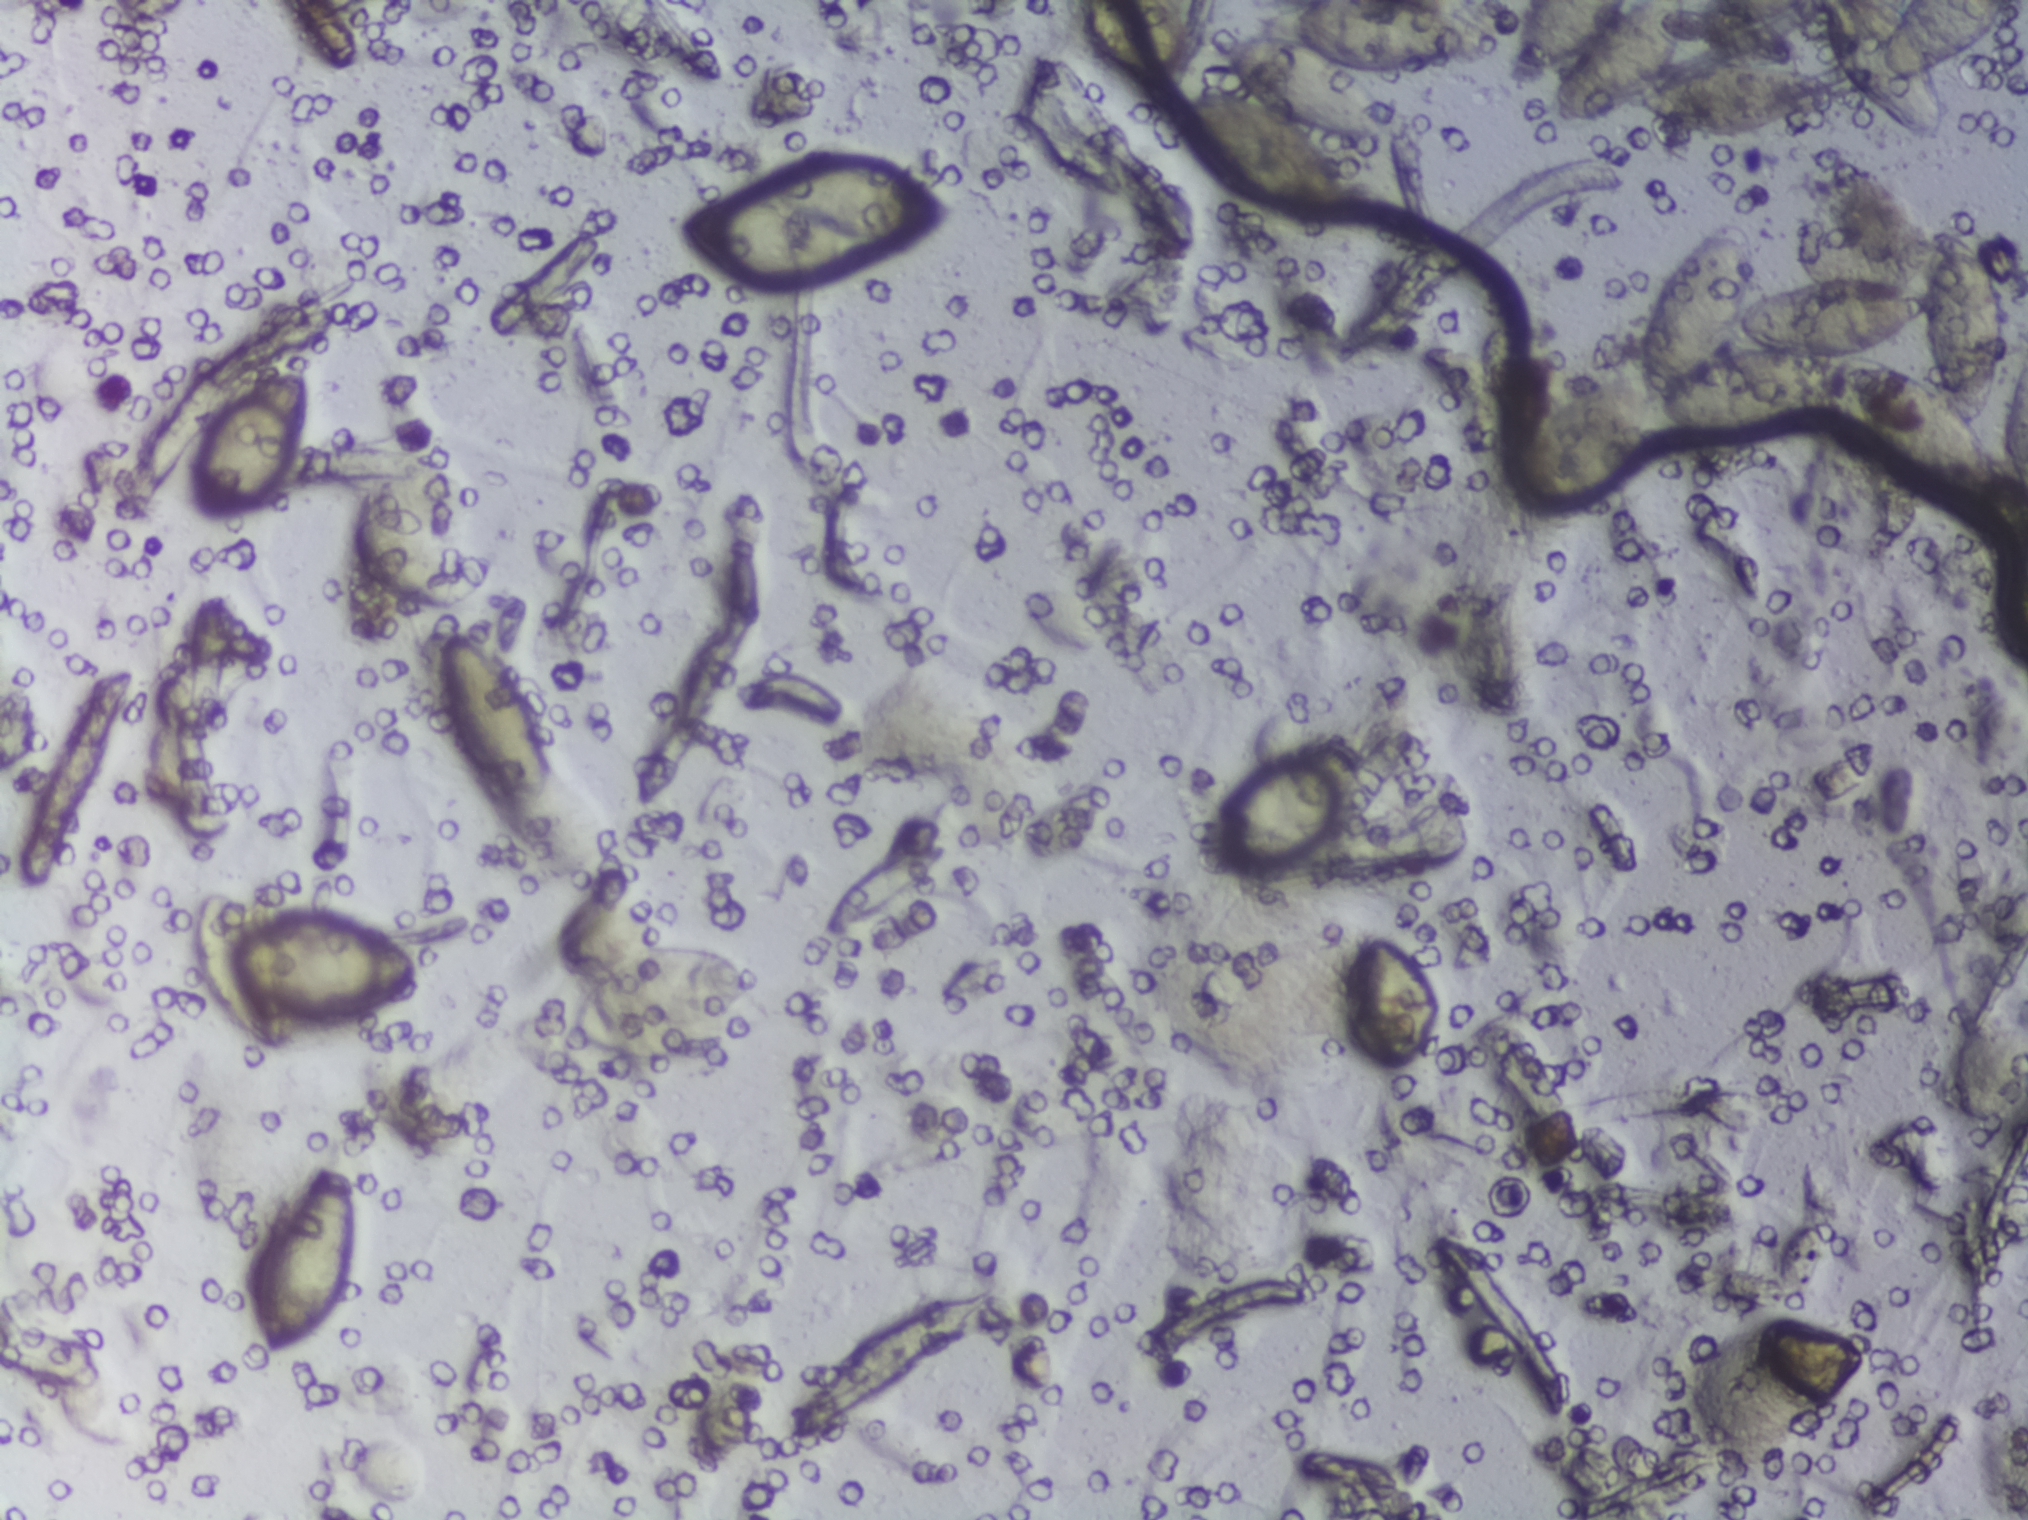
Urine filtration membrane under a 4× objective, photographed by an automated digital microscope.
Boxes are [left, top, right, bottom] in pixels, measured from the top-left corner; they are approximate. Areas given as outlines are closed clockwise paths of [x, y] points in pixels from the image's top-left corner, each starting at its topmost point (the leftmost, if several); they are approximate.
Ten areas of this image are outlined as Schistosoma eggs, from left to right: box [189, 367, 314, 521]; box [196, 891, 421, 1058]; box [247, 1166, 355, 1358]; box [434, 627, 551, 804]; box [579, 941, 756, 1037]; box [676, 157, 959, 294]; box [1175, 0, 1473, 213] (reaching the top edge of the frame); box [1507, 0, 1835, 142] (reaching the top edge of the frame); outline [1727, 221], [1751, 221], [1758, 234], [1744, 303], [1814, 275], [1882, 278], [1916, 290], [1932, 241], [1949, 223], [1967, 230], [1998, 276], [2003, 301], [2003, 364], [1979, 422], [1996, 475], [1991, 494], [1981, 503], [1949, 503], [1866, 461], [1834, 424], [1830, 405], [1791, 427], [1737, 440], [1690, 440], [1655, 418], [1639, 378], [1655, 288], [1696, 237] (a cluster of eggs); box [1825, 0, 2014, 141] (reaching the top edge of the frame). An outlined area can hold more than one egg.